Photograph from an automated digital microscope: urine filter membrane, 4× objective. The image covers about 1.5 × 1.1 mm of the membrane.
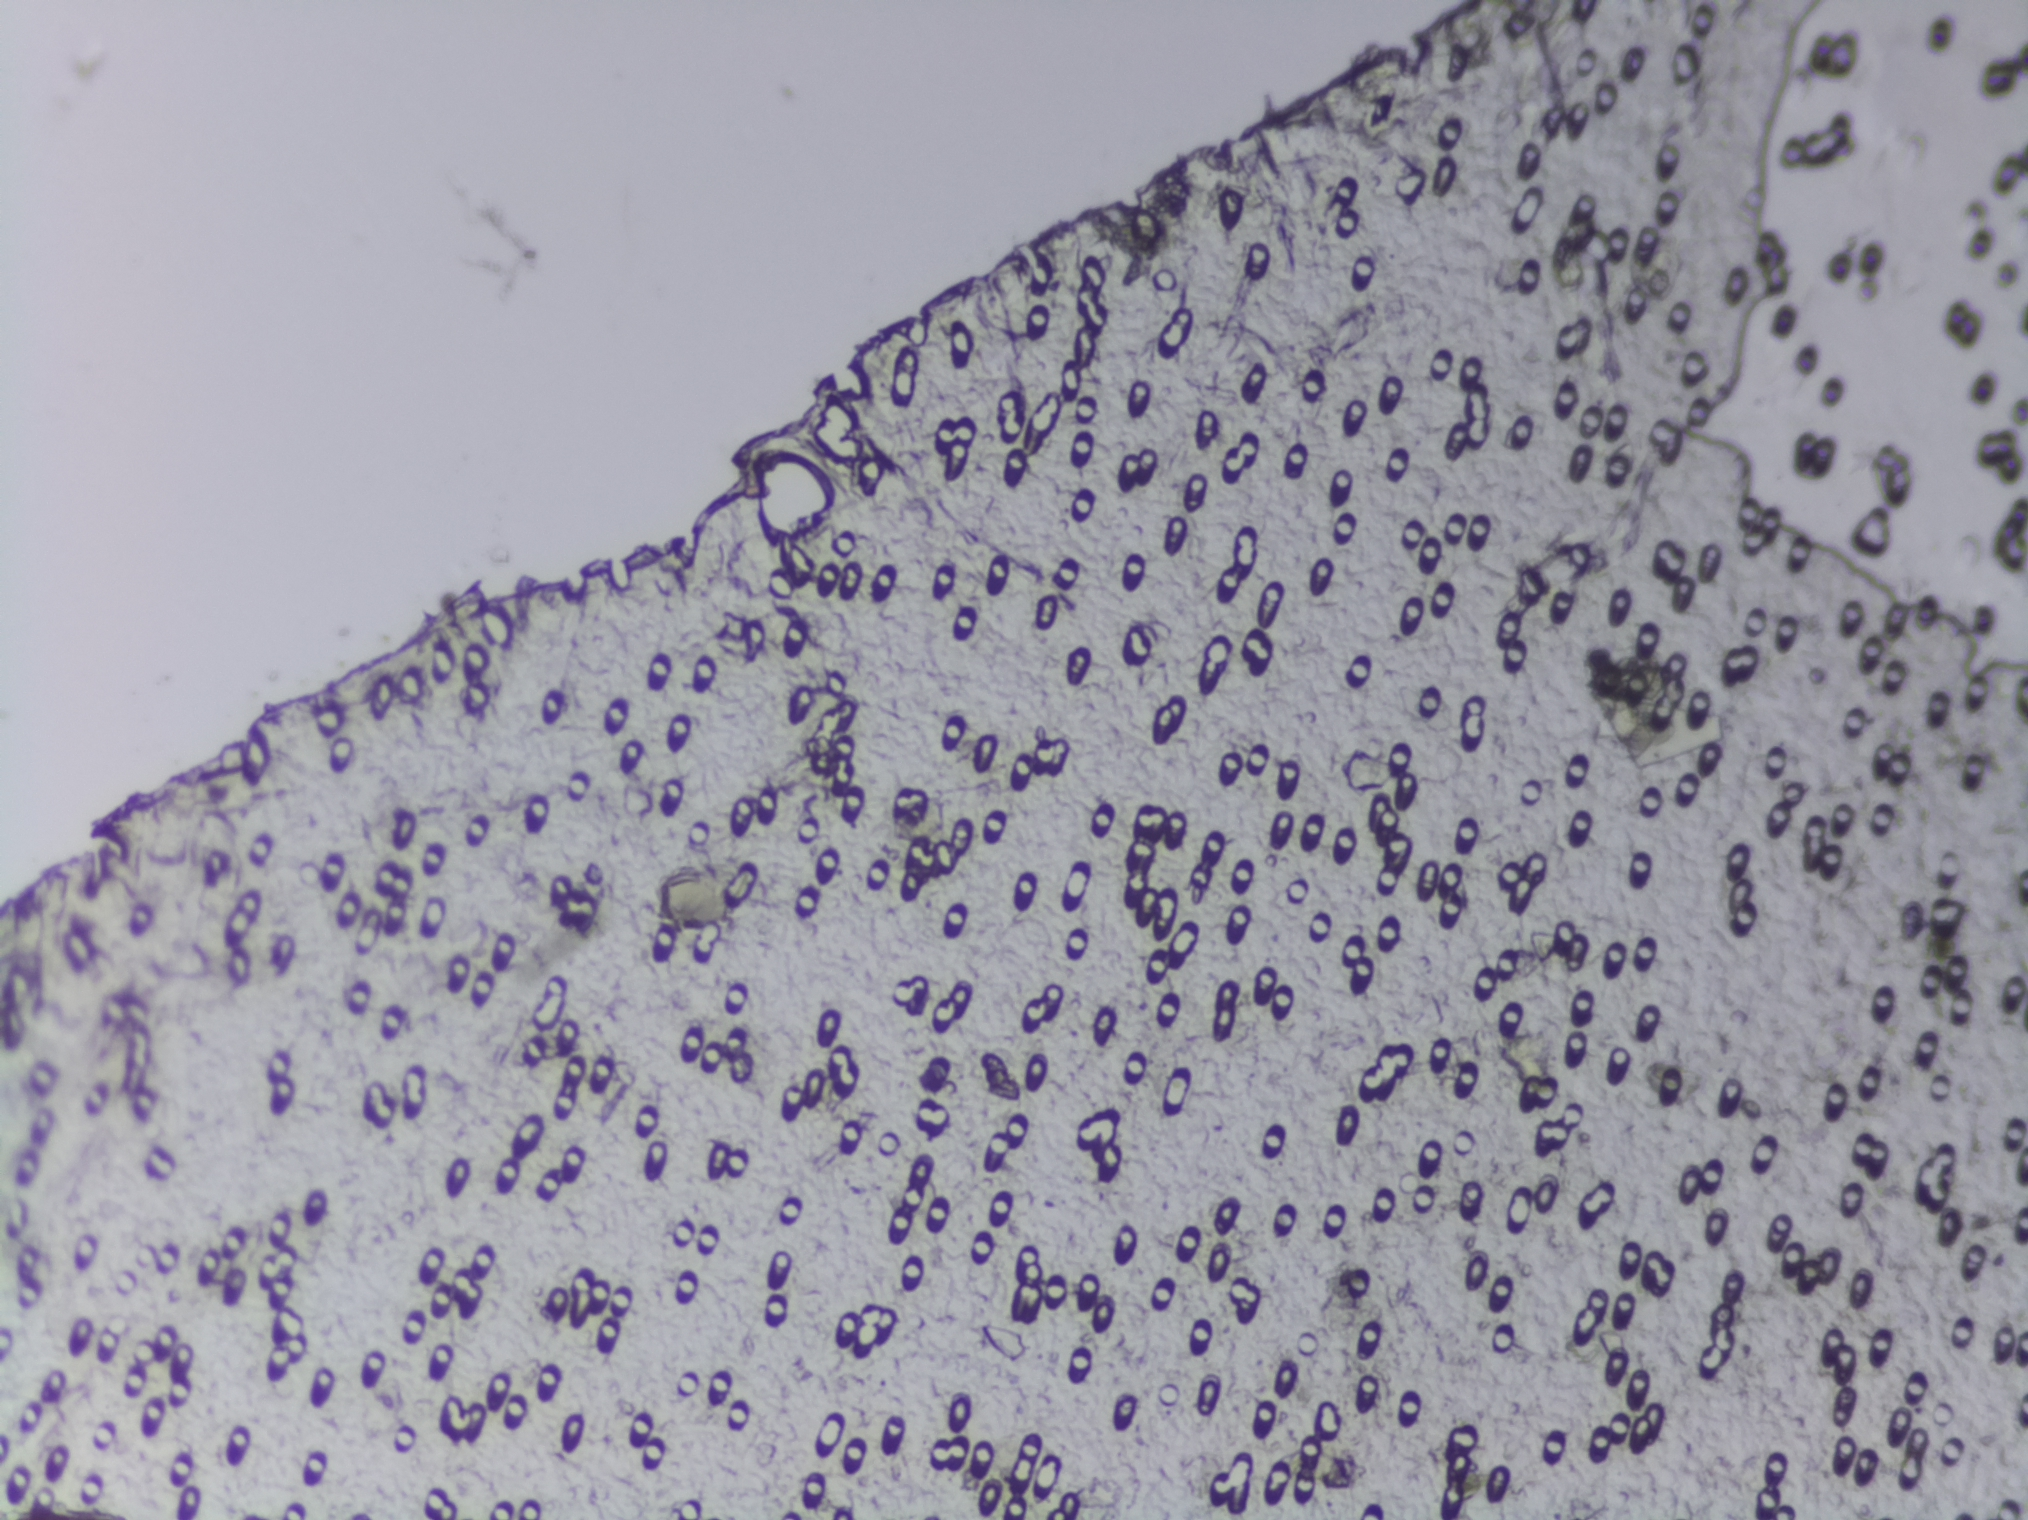
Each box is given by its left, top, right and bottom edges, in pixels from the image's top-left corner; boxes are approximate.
The expert annotation outlines no Schistosoma egg in this image.